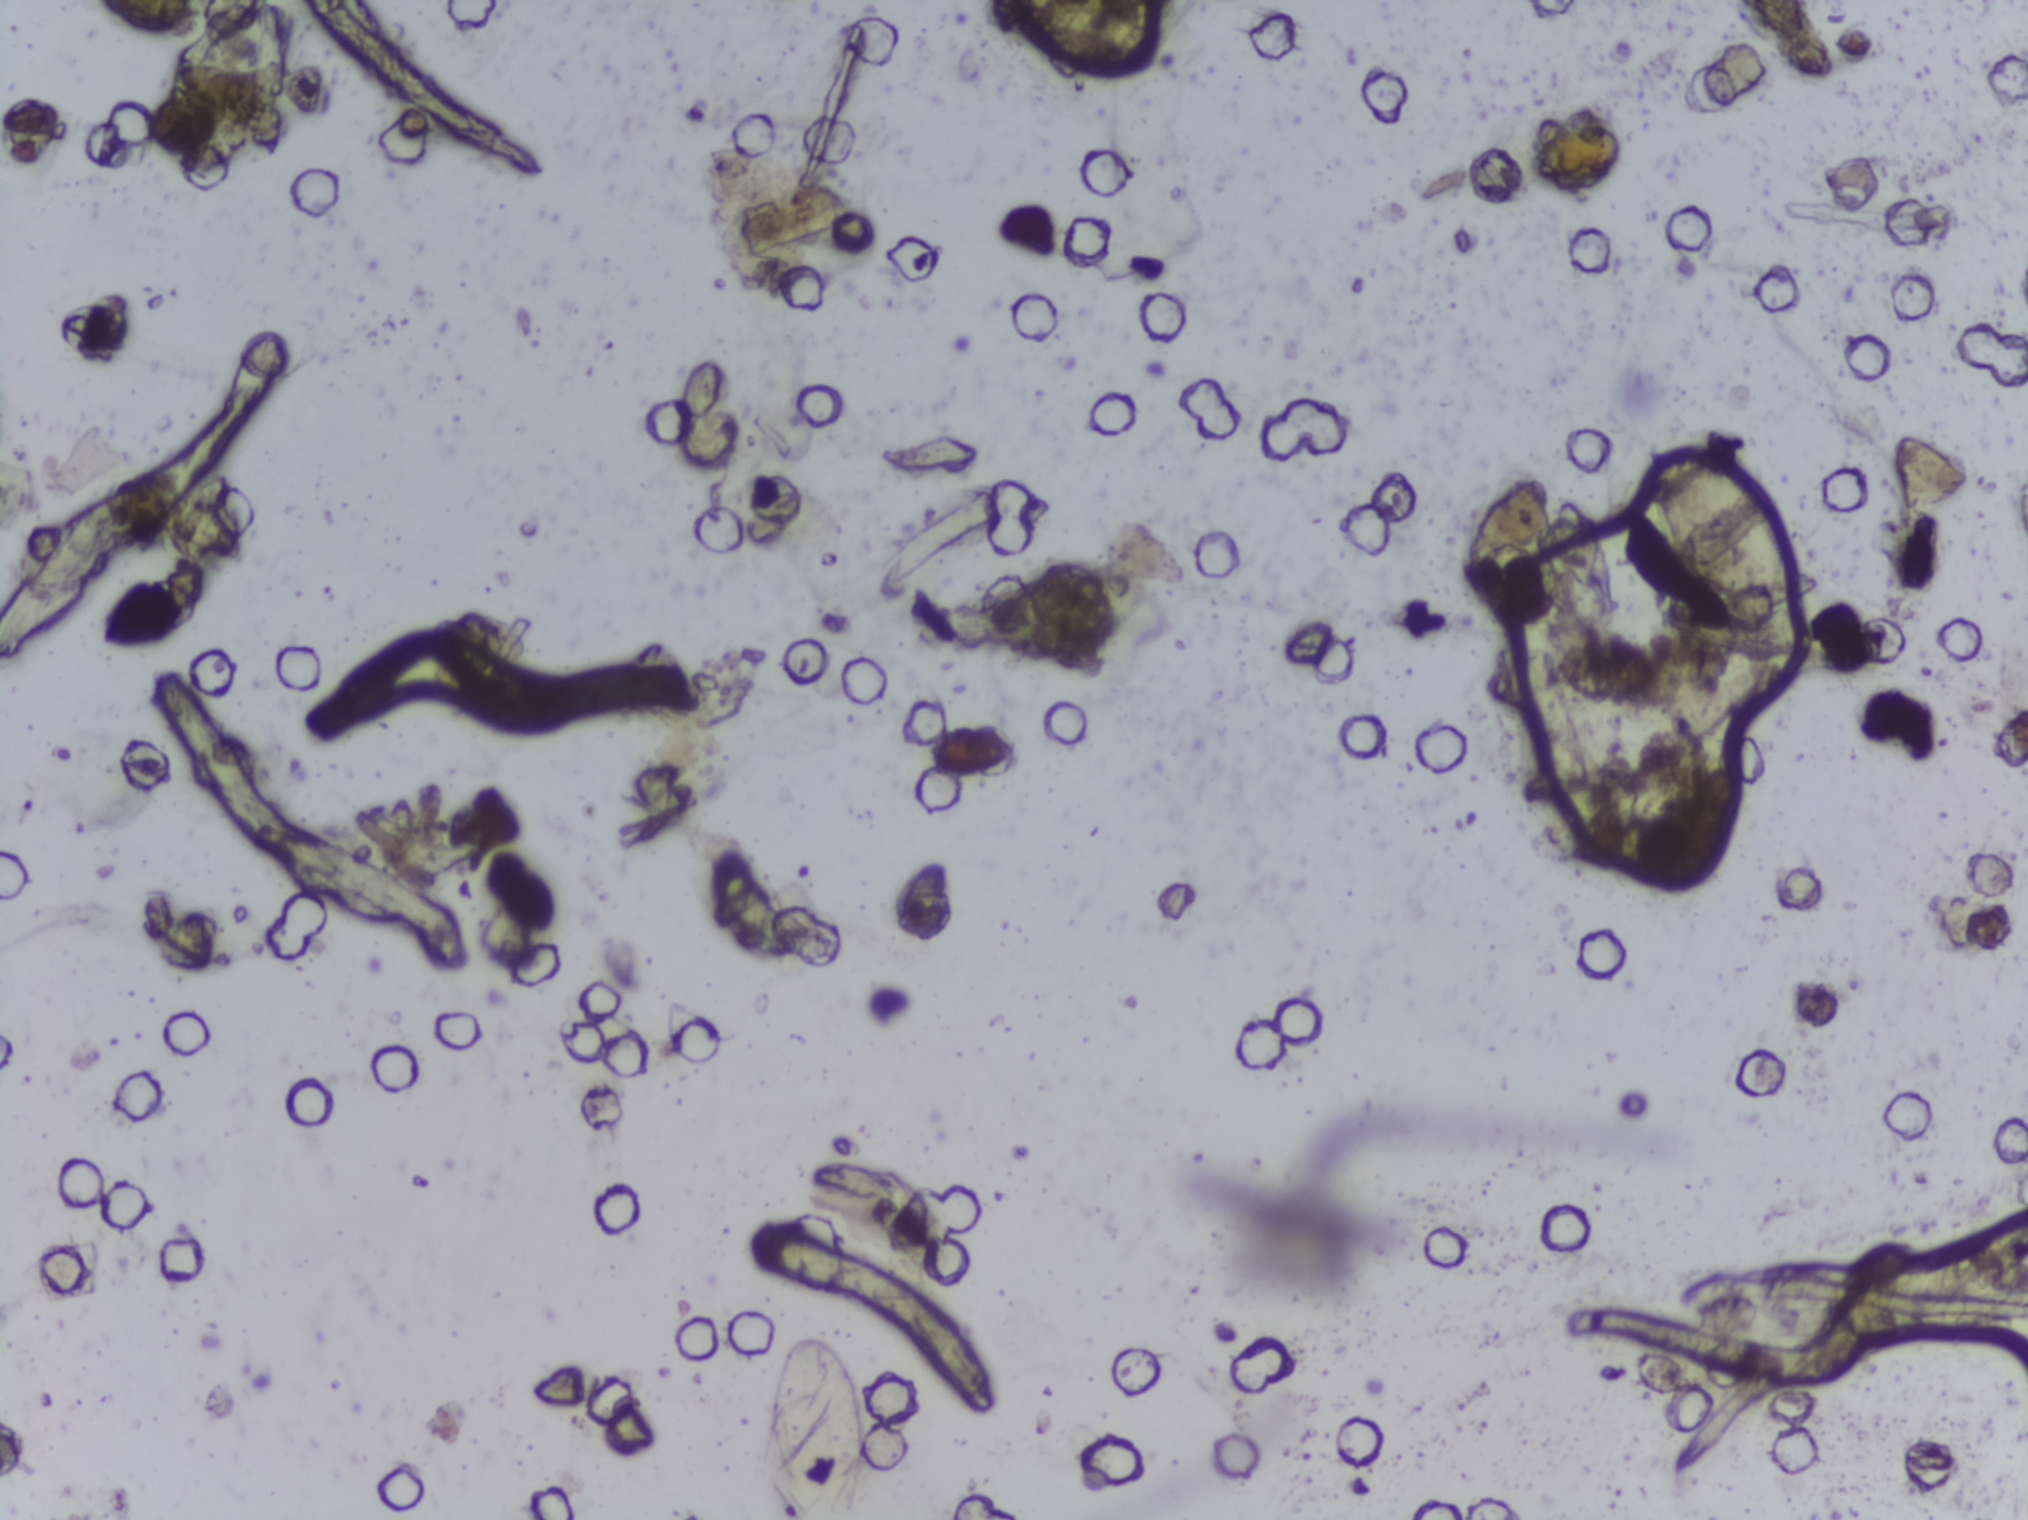
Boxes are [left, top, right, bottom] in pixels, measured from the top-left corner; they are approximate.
Schistosoma eggs are outlined in the expert annotation at [761, 1326, 872, 1519] (reaching the bottom edge of the frame) and [1648, 438, 1792, 609] (left to right). Eggs that touch can end up inside the same outlined area.
Microscope photograph (4× objective) of a membrane that a urine sample was filtered through. The image covers about 1.5 × 1.1 mm of the membrane.